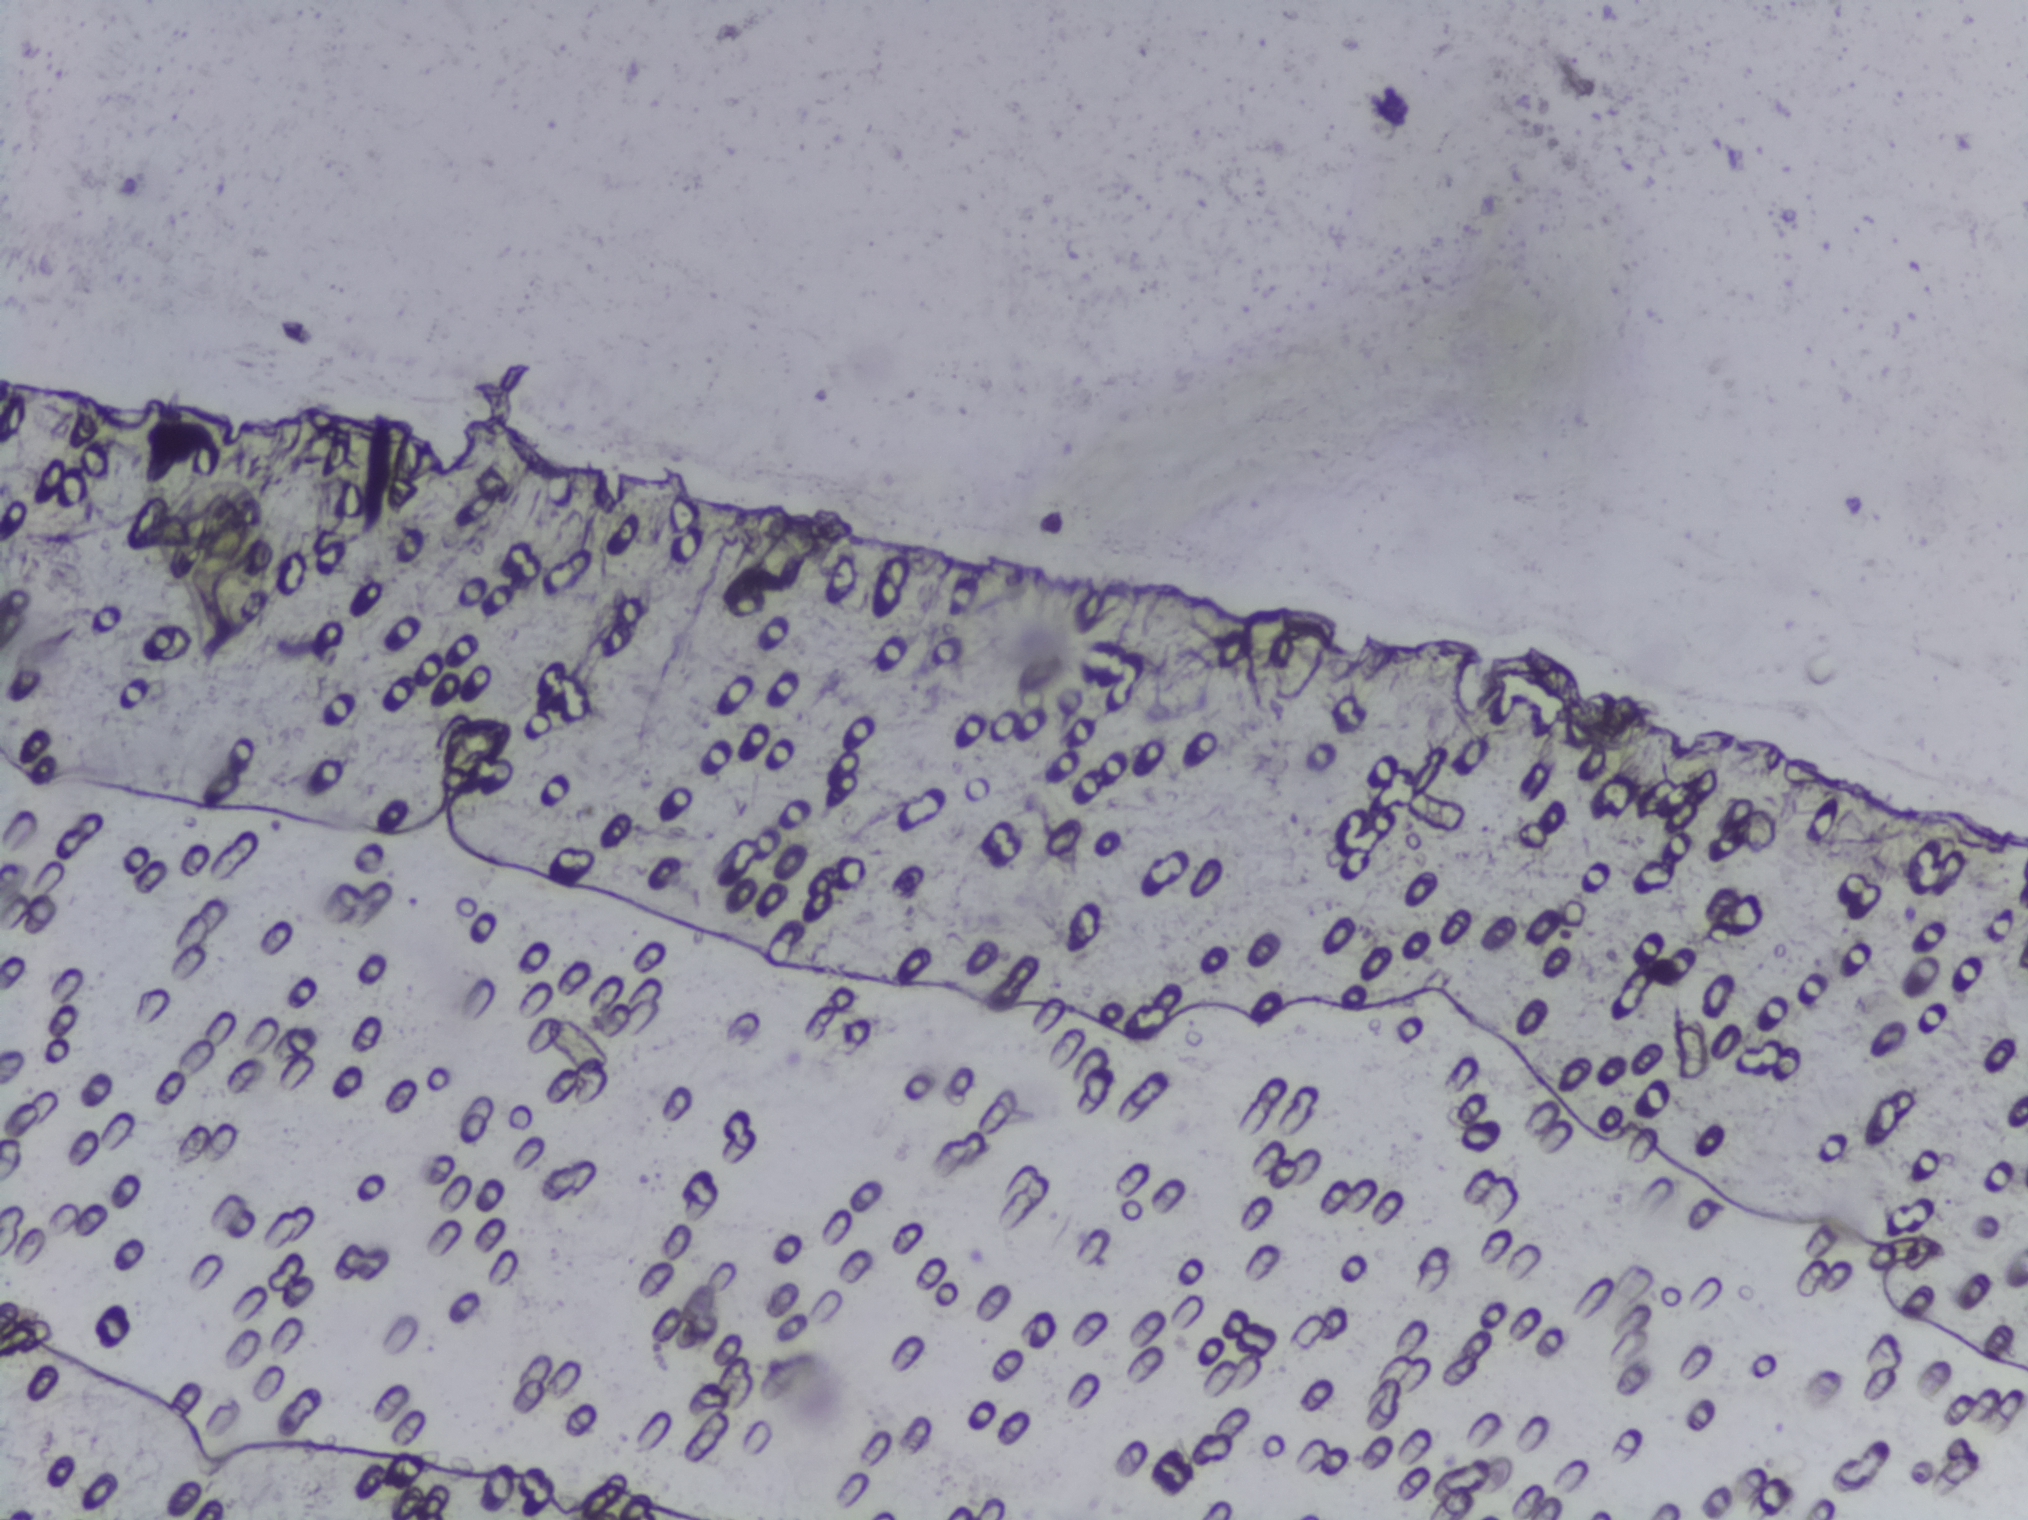
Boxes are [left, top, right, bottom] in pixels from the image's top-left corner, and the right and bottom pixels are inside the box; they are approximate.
The expert annotation outlines no Schistosoma egg in this image.
One field of view of a urine filter membrane, 4× objective, 2028 × 1520 pixels. The image covers about 1.5 × 1.1 mm of the membrane.